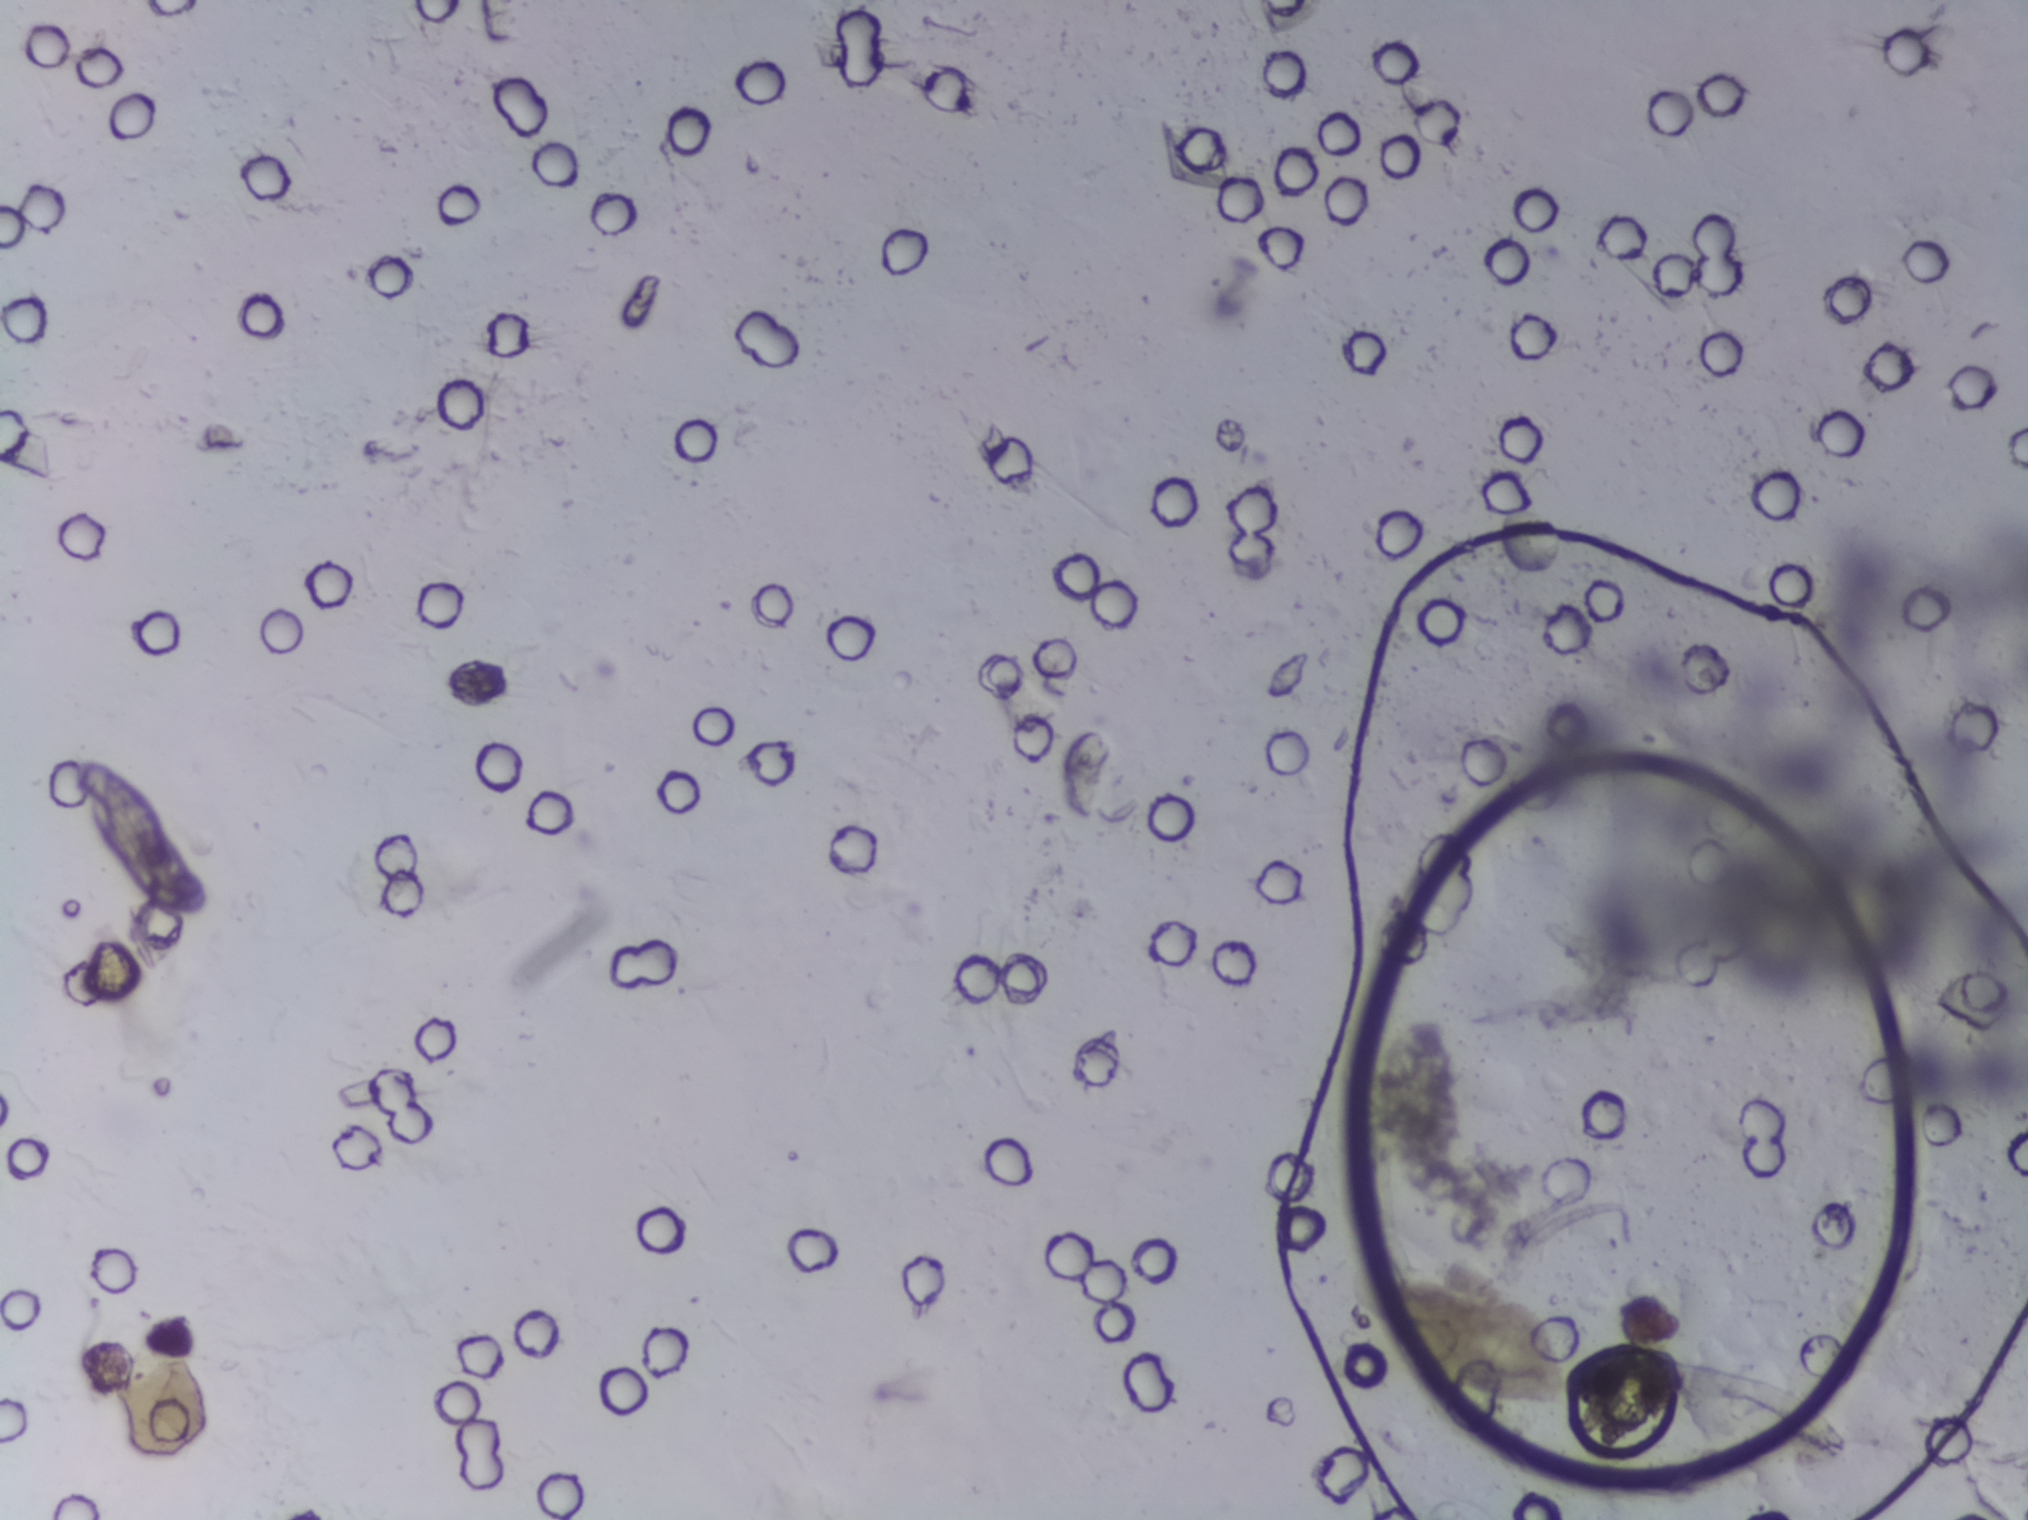
Photograph from an automated digital microscope: urine filter membrane, 4× objective.
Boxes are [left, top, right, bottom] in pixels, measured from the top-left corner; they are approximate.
Outlined Schistosoma egg areas:
1. [1385, 1271, 1572, 1409]
Eggs that touch can end up inside the same outlined area.